Photomicrograph of a urine filtration membrane, 4× objective. The image covers about 1.5 × 1.1 mm of the membrane.
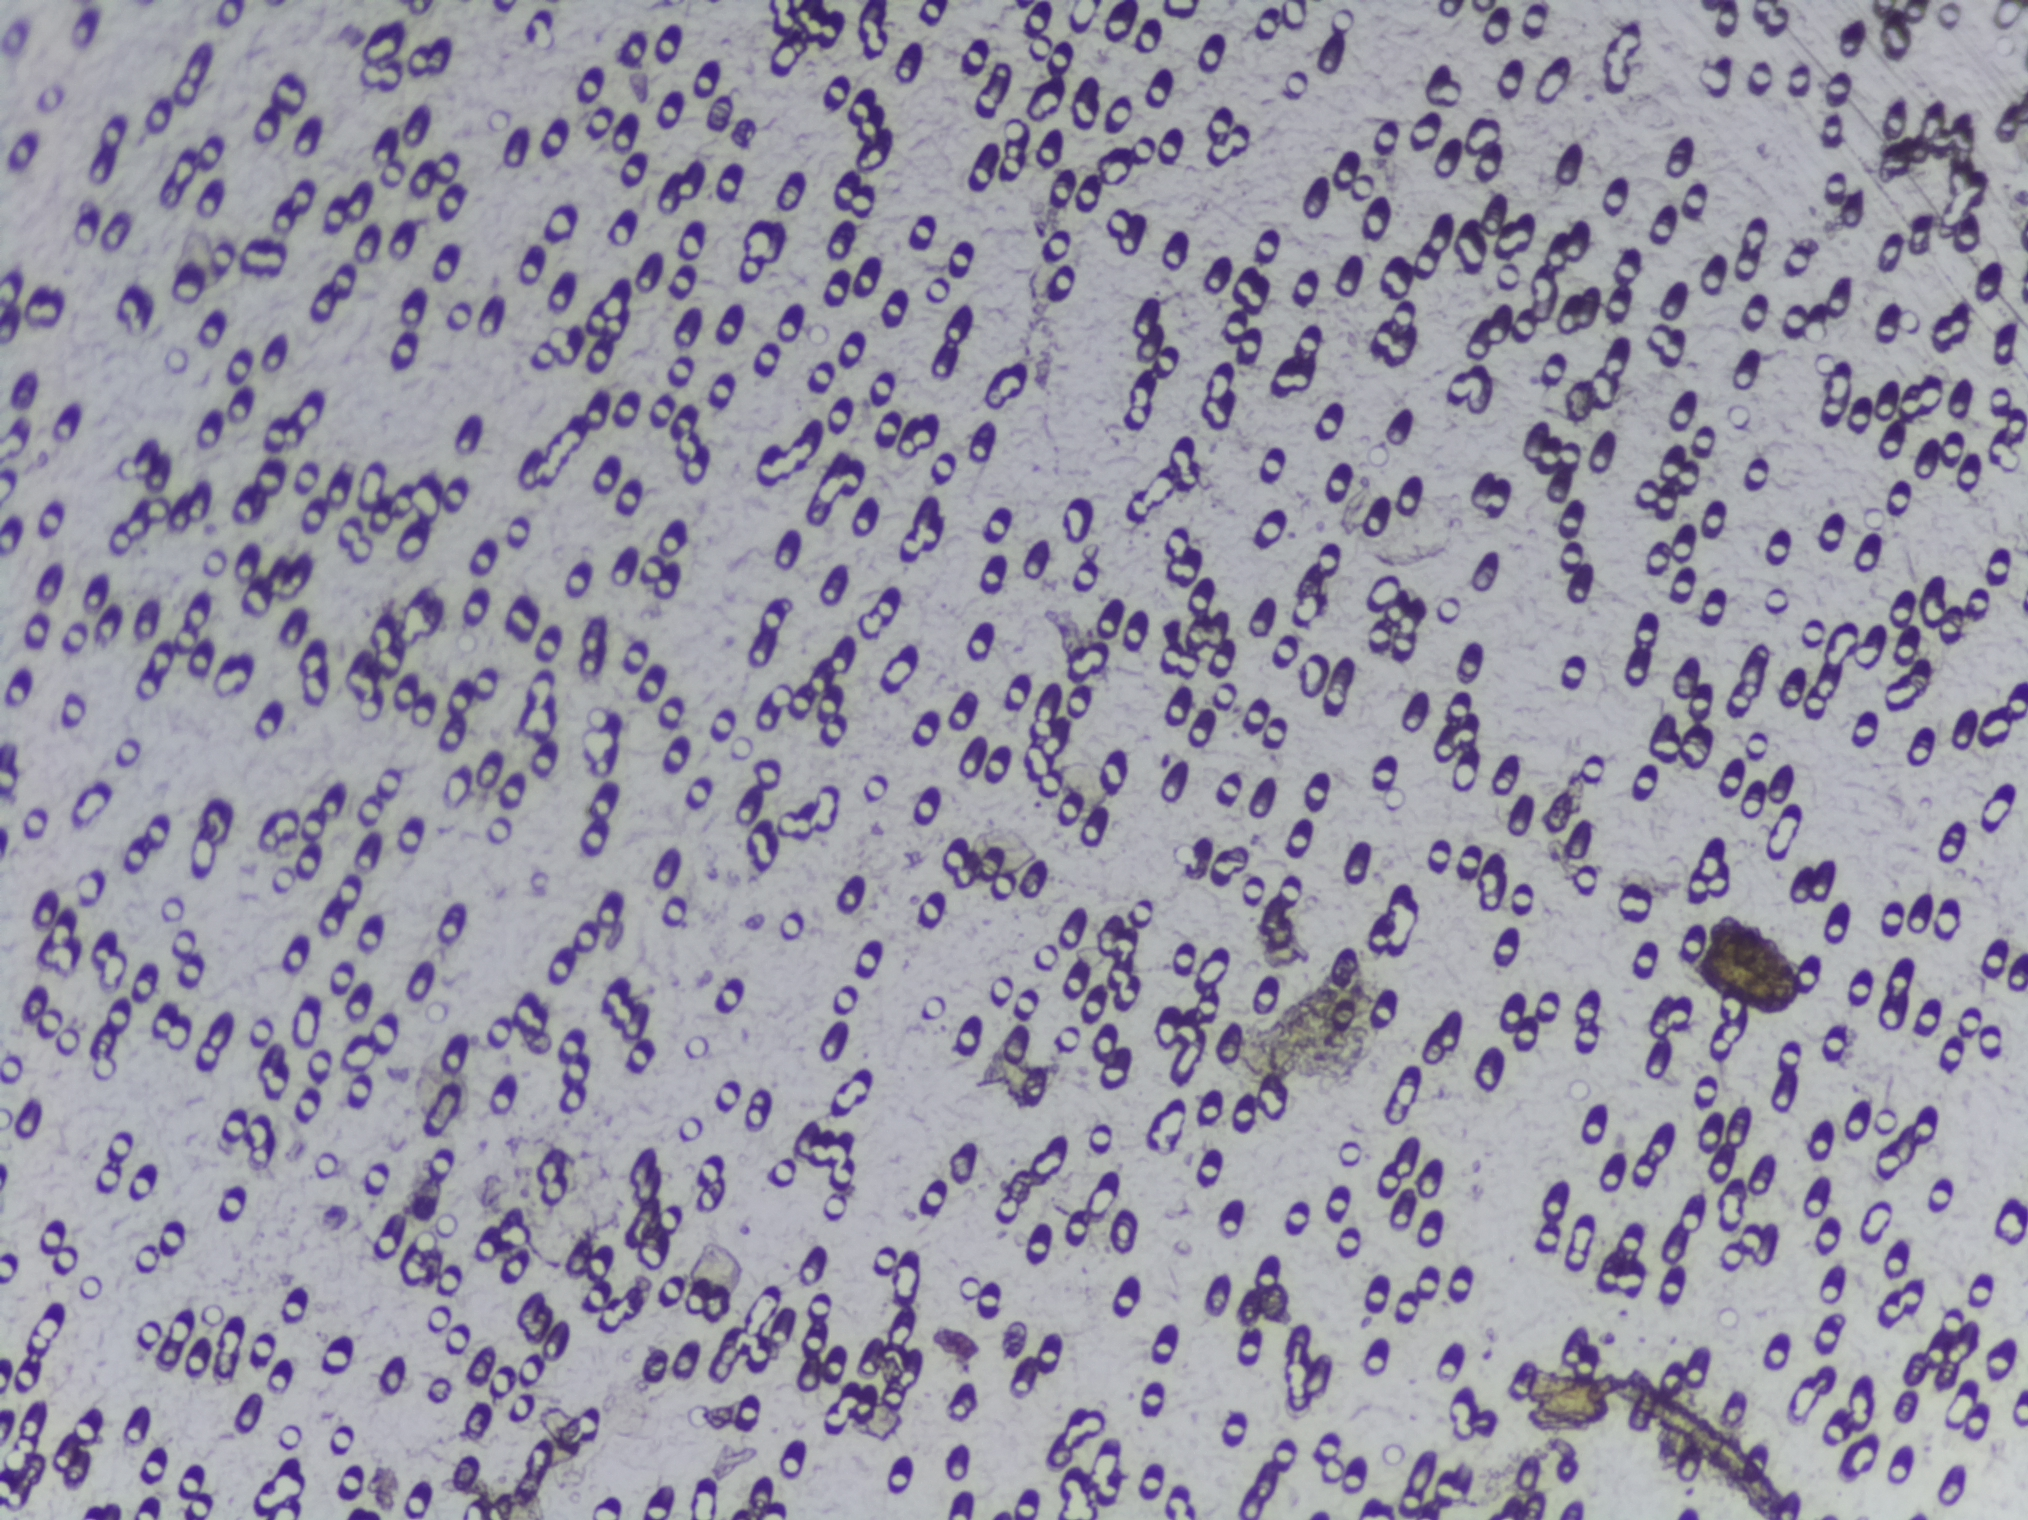
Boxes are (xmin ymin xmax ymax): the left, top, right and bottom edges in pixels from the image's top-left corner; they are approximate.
The expert annotation outlines no Schistosoma egg in this image.